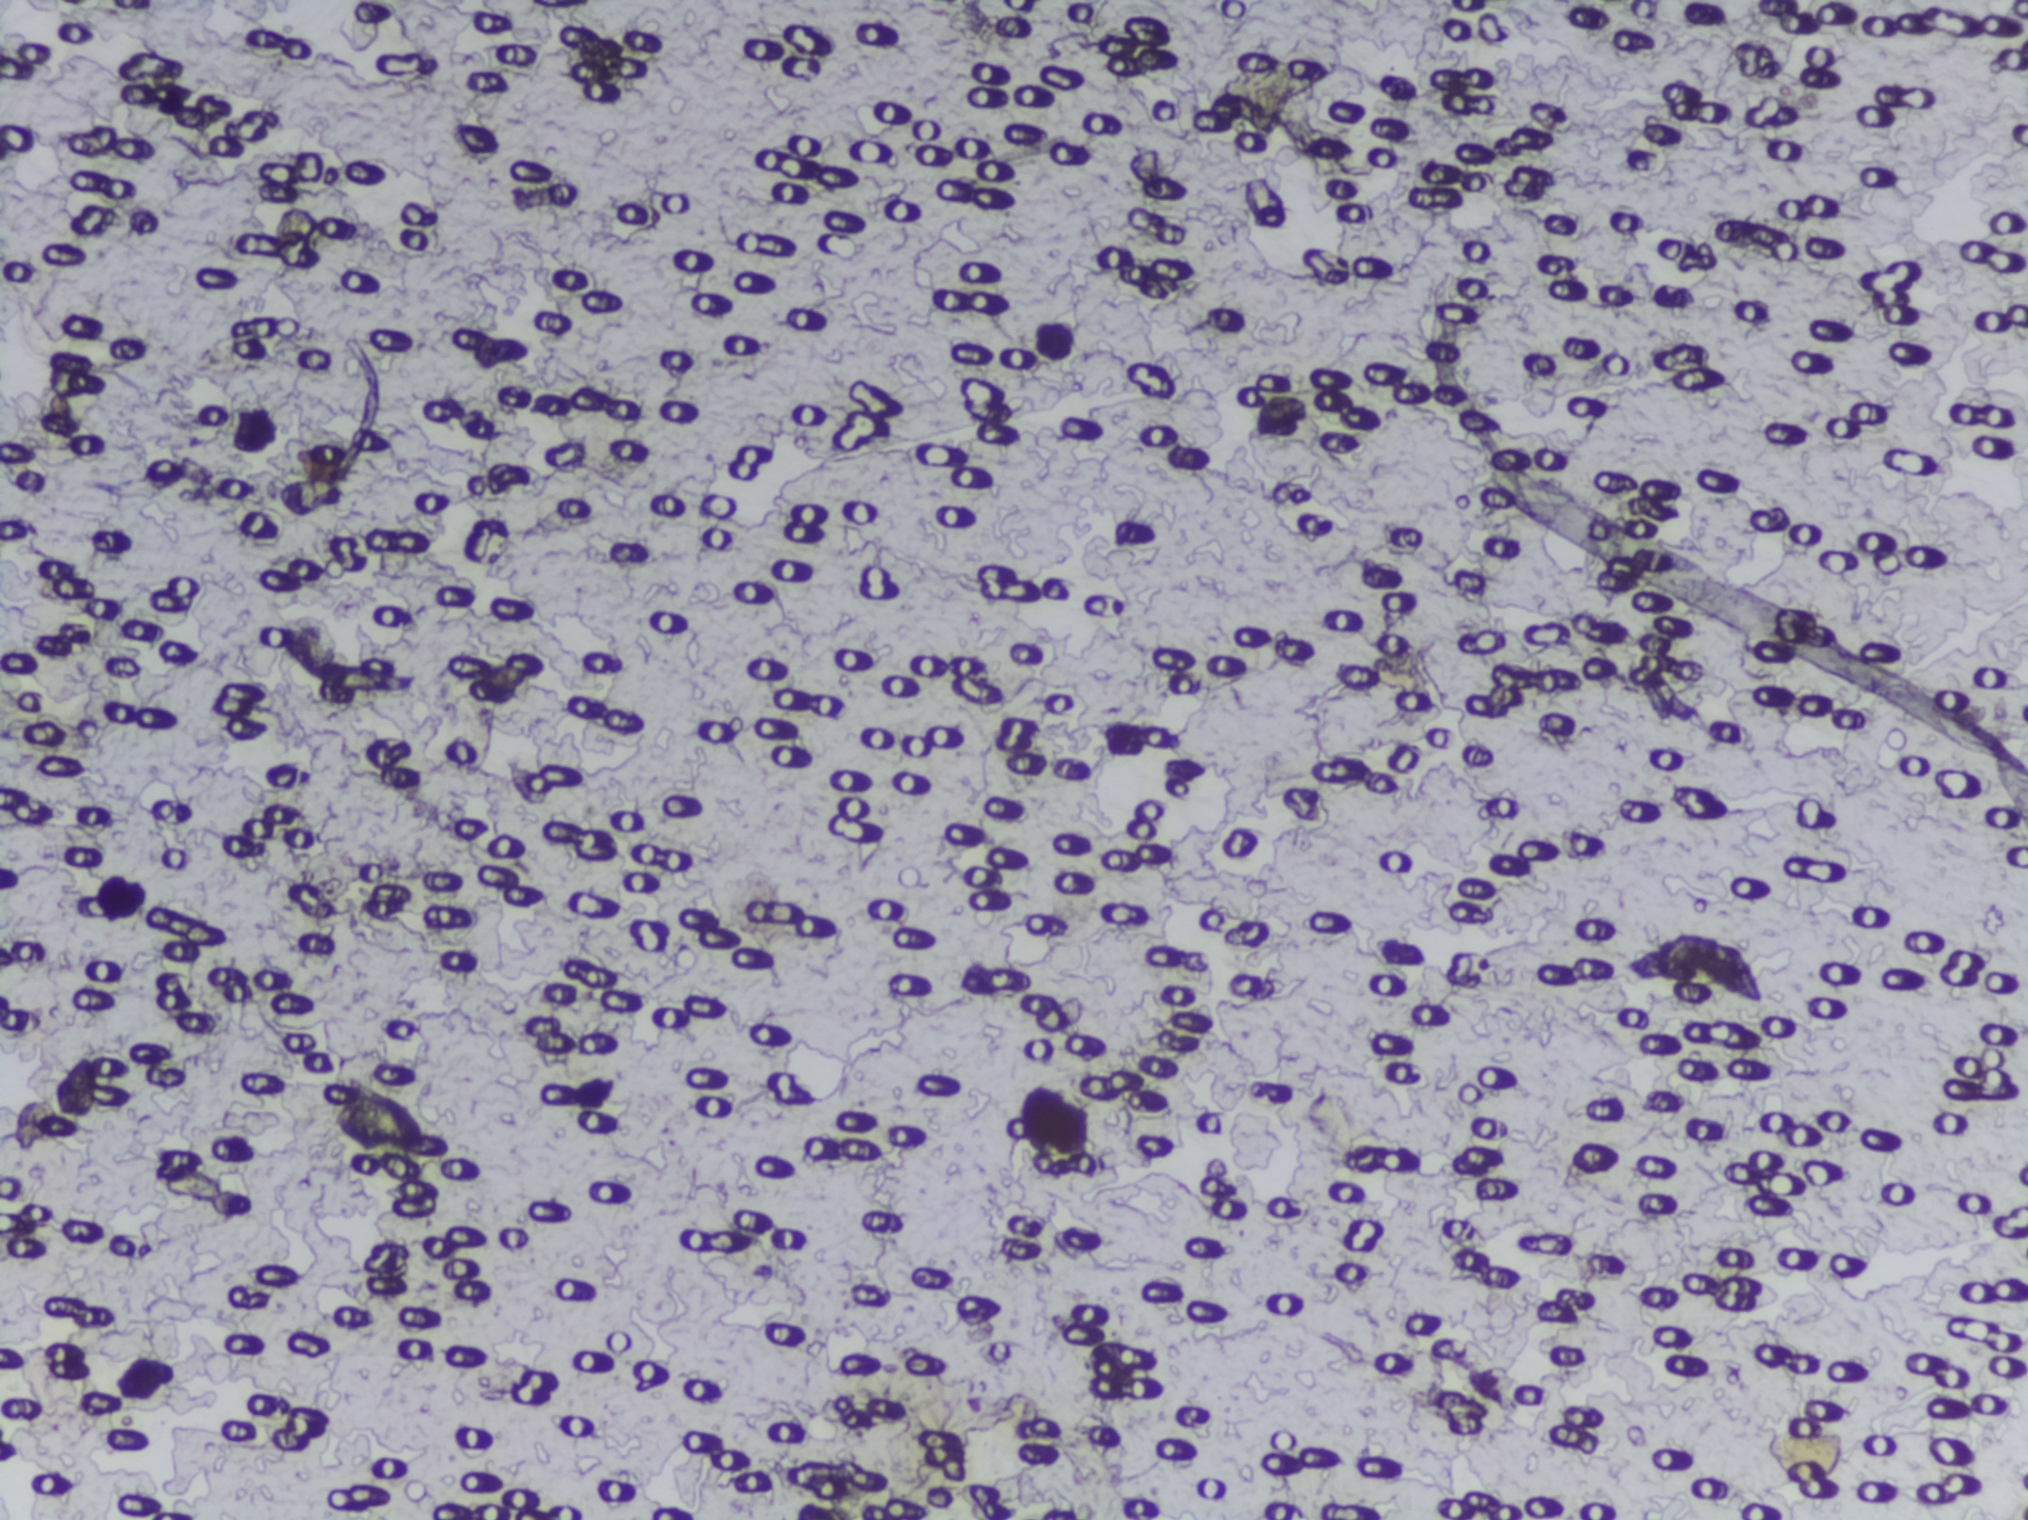
Microscope photograph (4× objective) of a membrane that a urine sample was filtered through.
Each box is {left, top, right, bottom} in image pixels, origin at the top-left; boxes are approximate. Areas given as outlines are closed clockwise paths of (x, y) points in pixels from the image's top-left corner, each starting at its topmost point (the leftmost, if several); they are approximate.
Schistosoma eggs: none outlined.